One field of view of a urine filter membrane, 4× objective, 2028 × 1520 pixels. The image covers about 1.5 × 1.1 mm of the membrane.
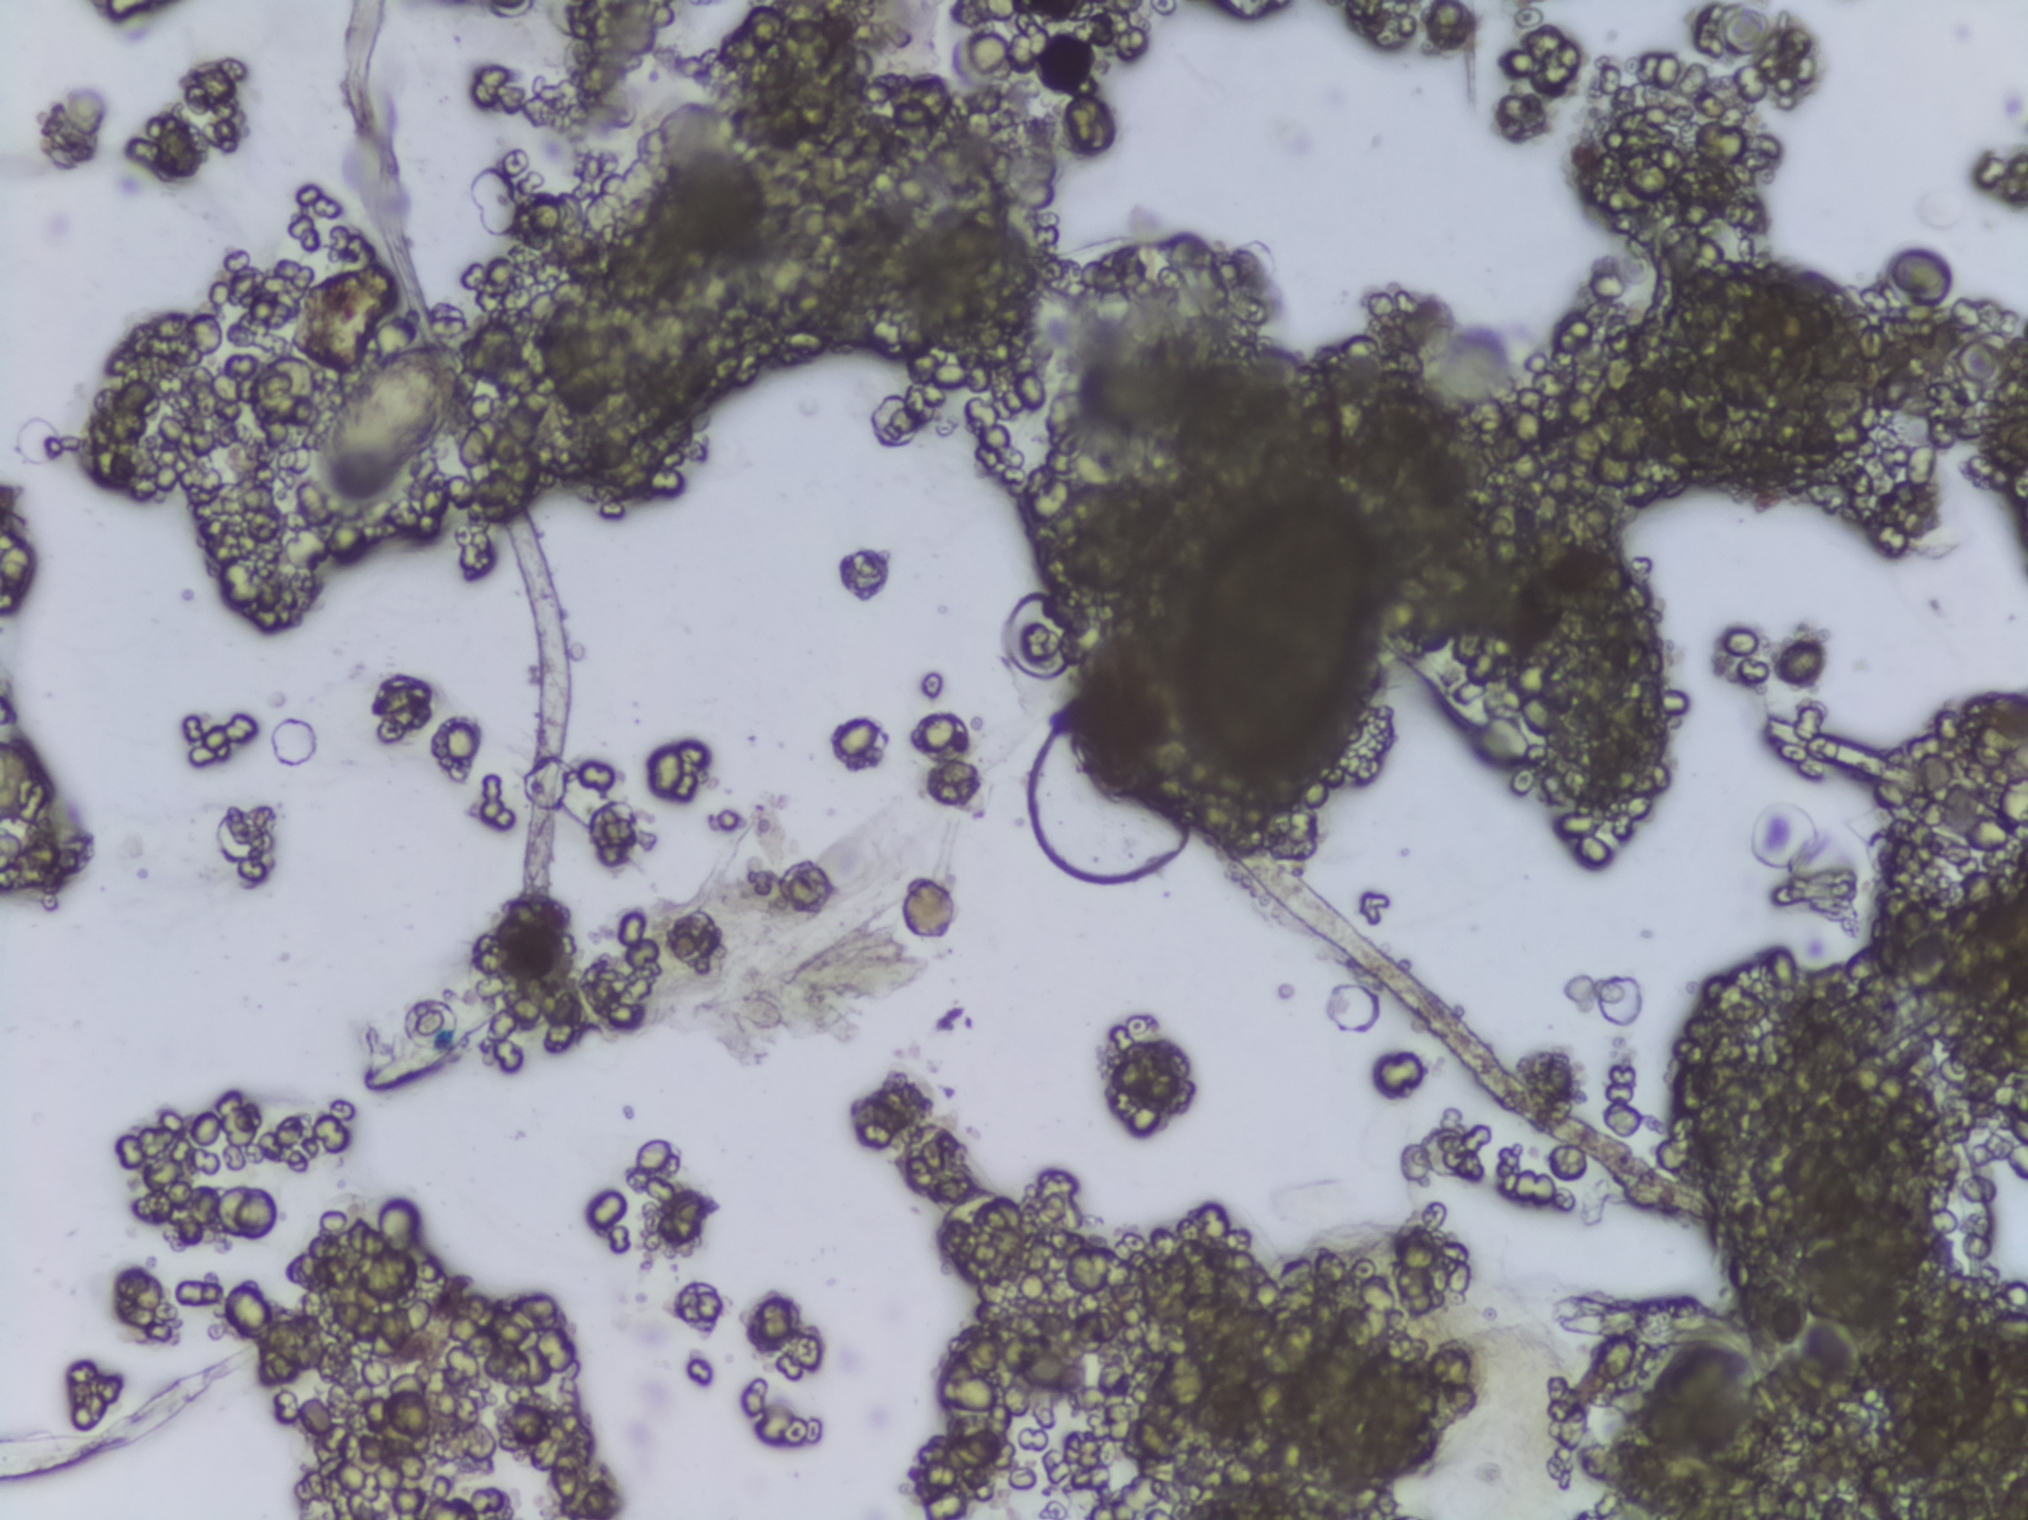
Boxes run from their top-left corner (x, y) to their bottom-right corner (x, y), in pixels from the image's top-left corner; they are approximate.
Schistosoma eggs are outlined in the expert annotation at (307, 340) to (456, 511). An outlined area can hold more than one egg.